Microscope photograph (4× objective) of a membrane that a urine sample was filtered through. The image covers about 1.5 × 1.1 mm of the membrane.
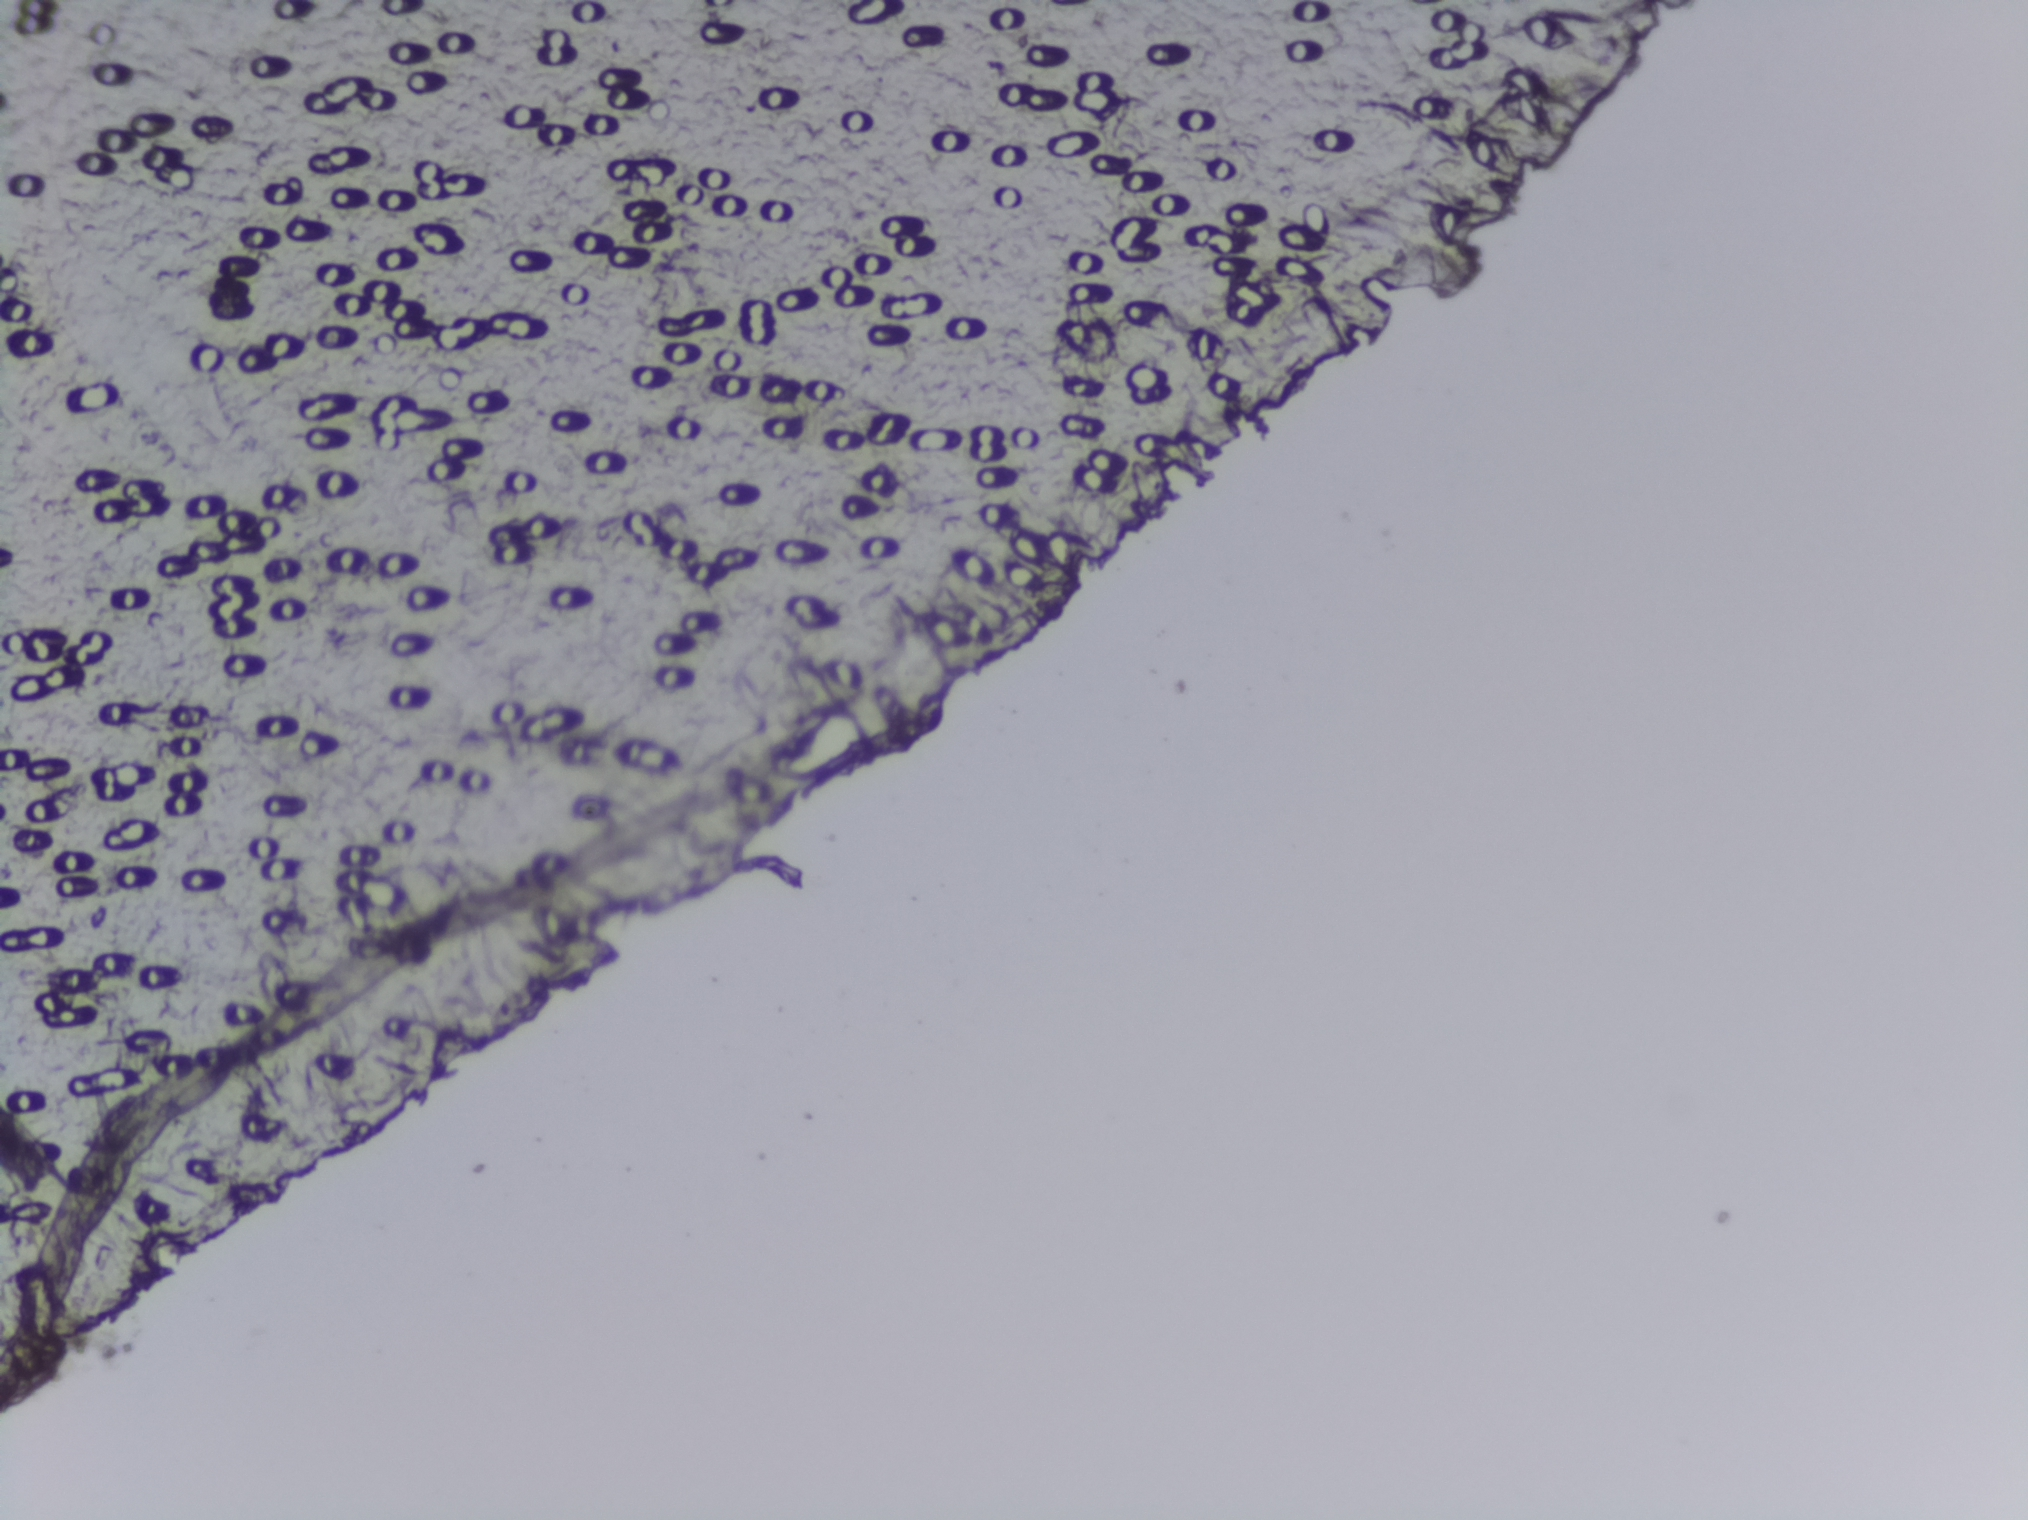
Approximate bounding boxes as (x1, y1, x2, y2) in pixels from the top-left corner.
No Schistosoma egg is outlined in this image's expert annotation.